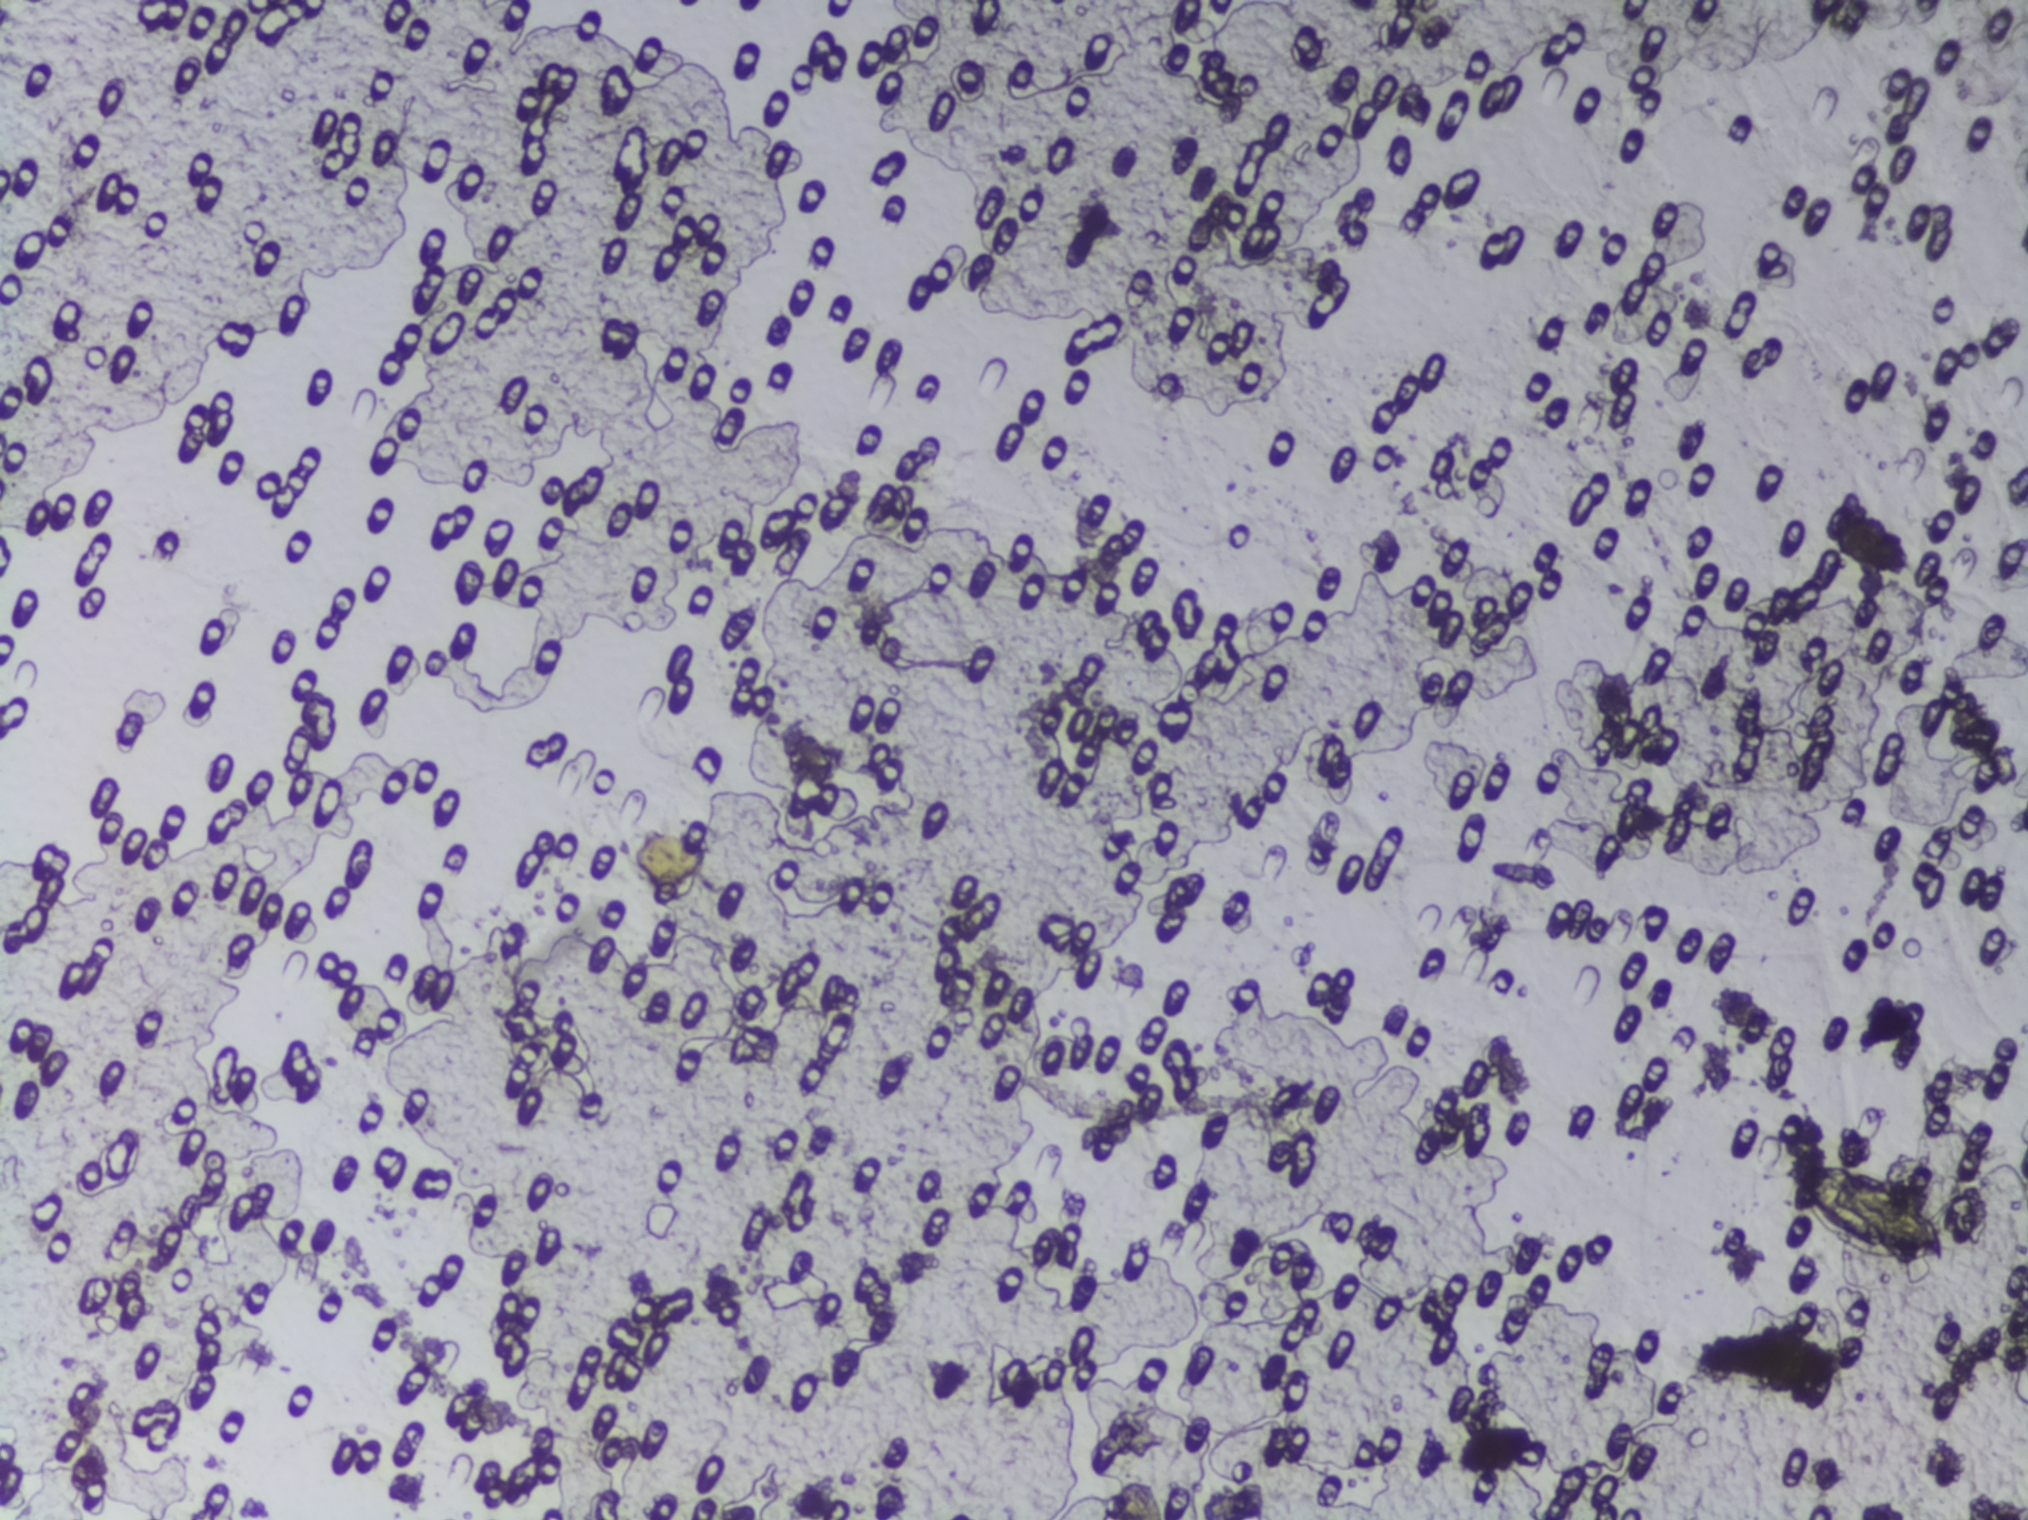
Urine filtration membrane under a 4× objective, photographed by an automated digital microscope.
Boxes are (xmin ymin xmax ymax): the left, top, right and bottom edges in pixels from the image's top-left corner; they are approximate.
Schistosoma egg areas, outlined: (xmin=1794 ymin=1165 xmax=1950 ymax=1267). A single outlined area may contain several eggs. Any one outlined egg may, rarely, be S. mansoni rather than S. haematobium.